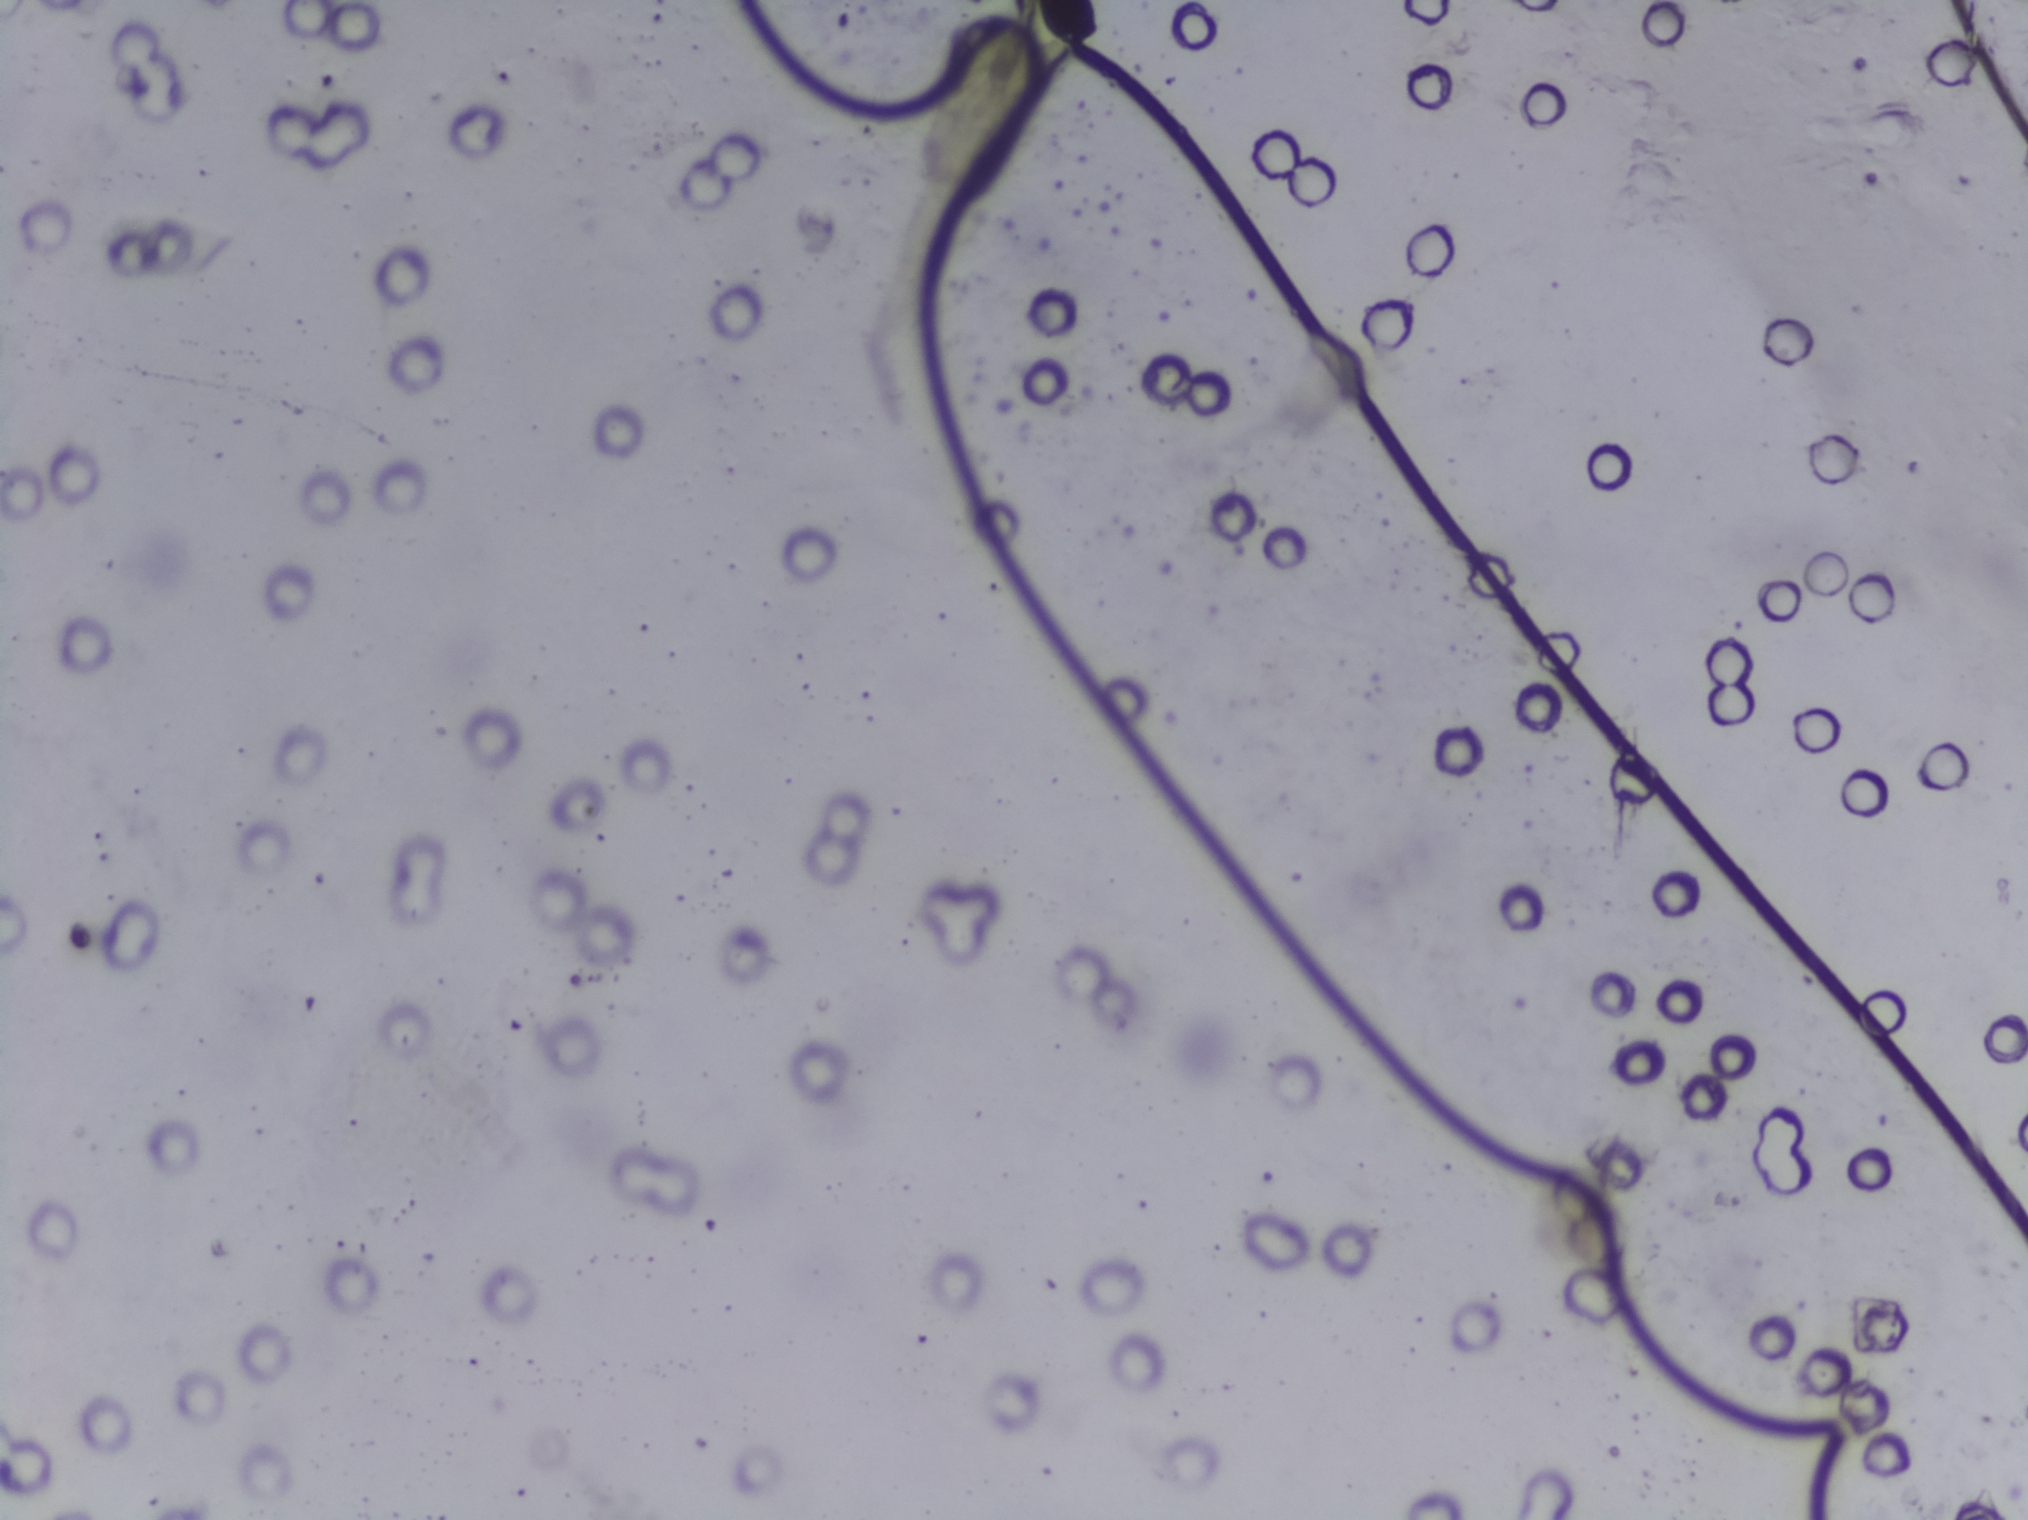
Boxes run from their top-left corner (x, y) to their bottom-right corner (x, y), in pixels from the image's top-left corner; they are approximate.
The expert annotation outlines no Schistosoma egg in this image.
One field of view of a urine filter membrane, 4× objective, 2028 × 1520 pixels.